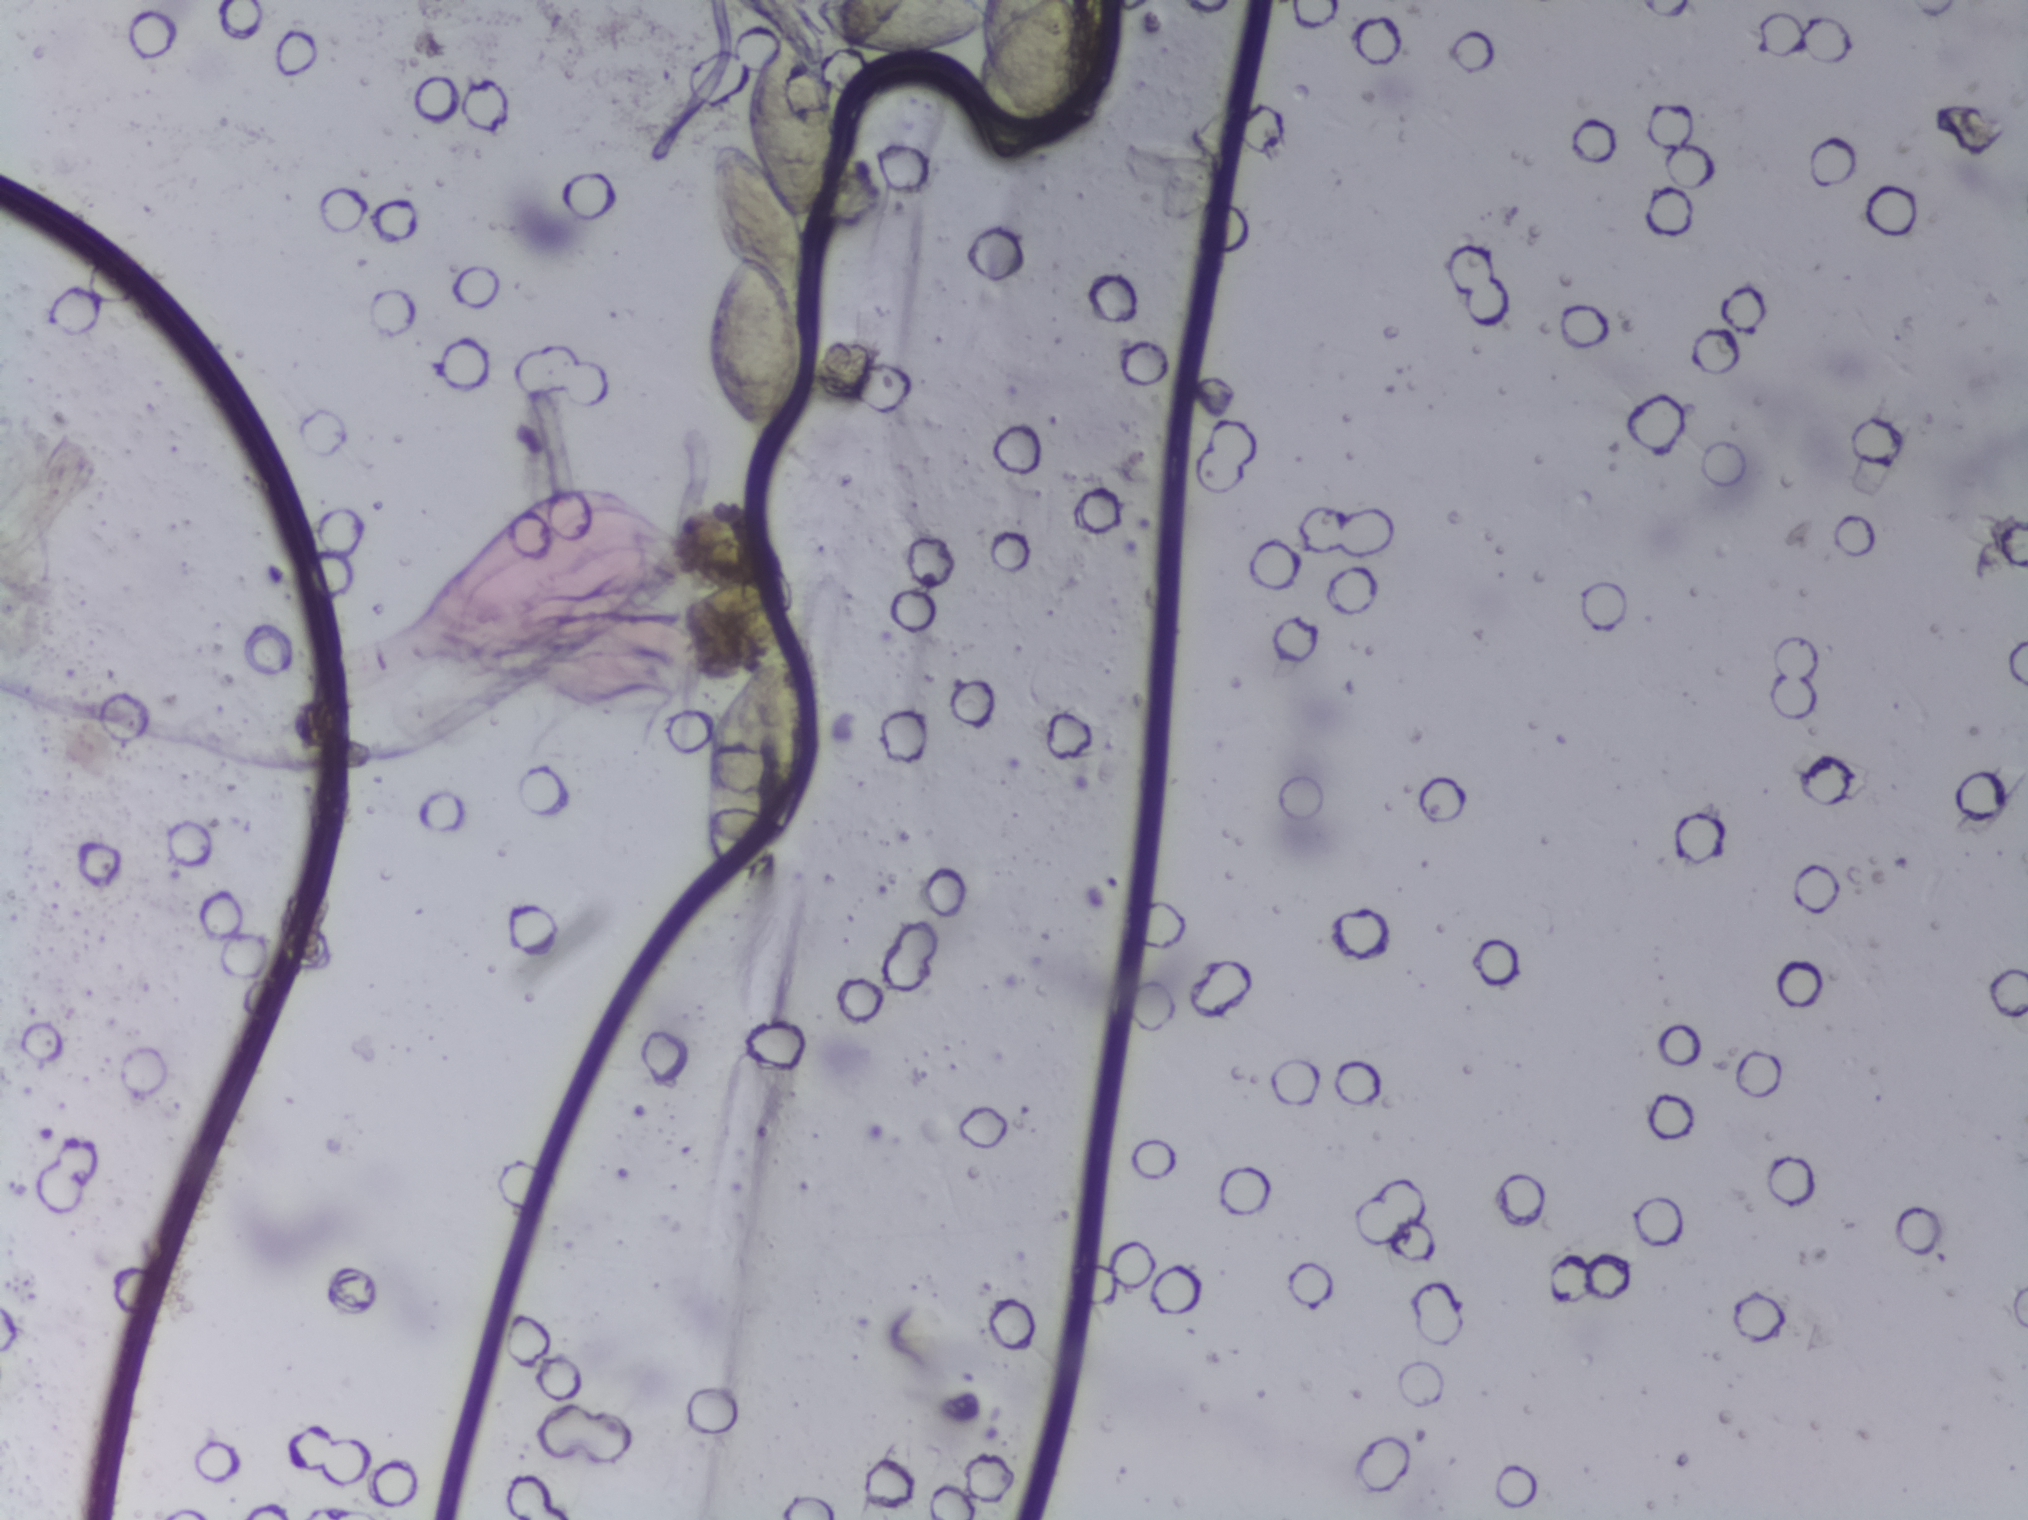
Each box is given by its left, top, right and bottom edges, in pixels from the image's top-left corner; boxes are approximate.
Findings: three areas outlined as Schistosoma eggs. Locations: (left=704, top=23, right=844, bottom=452); (left=704, top=630, right=831, bottom=872); (left=813, top=0, right=1089, bottom=167) (reaching the top edge of the frame). An outlined area can hold more than one egg.
Urine filtration membrane under a 4× objective, photographed by an automated digital microscope.